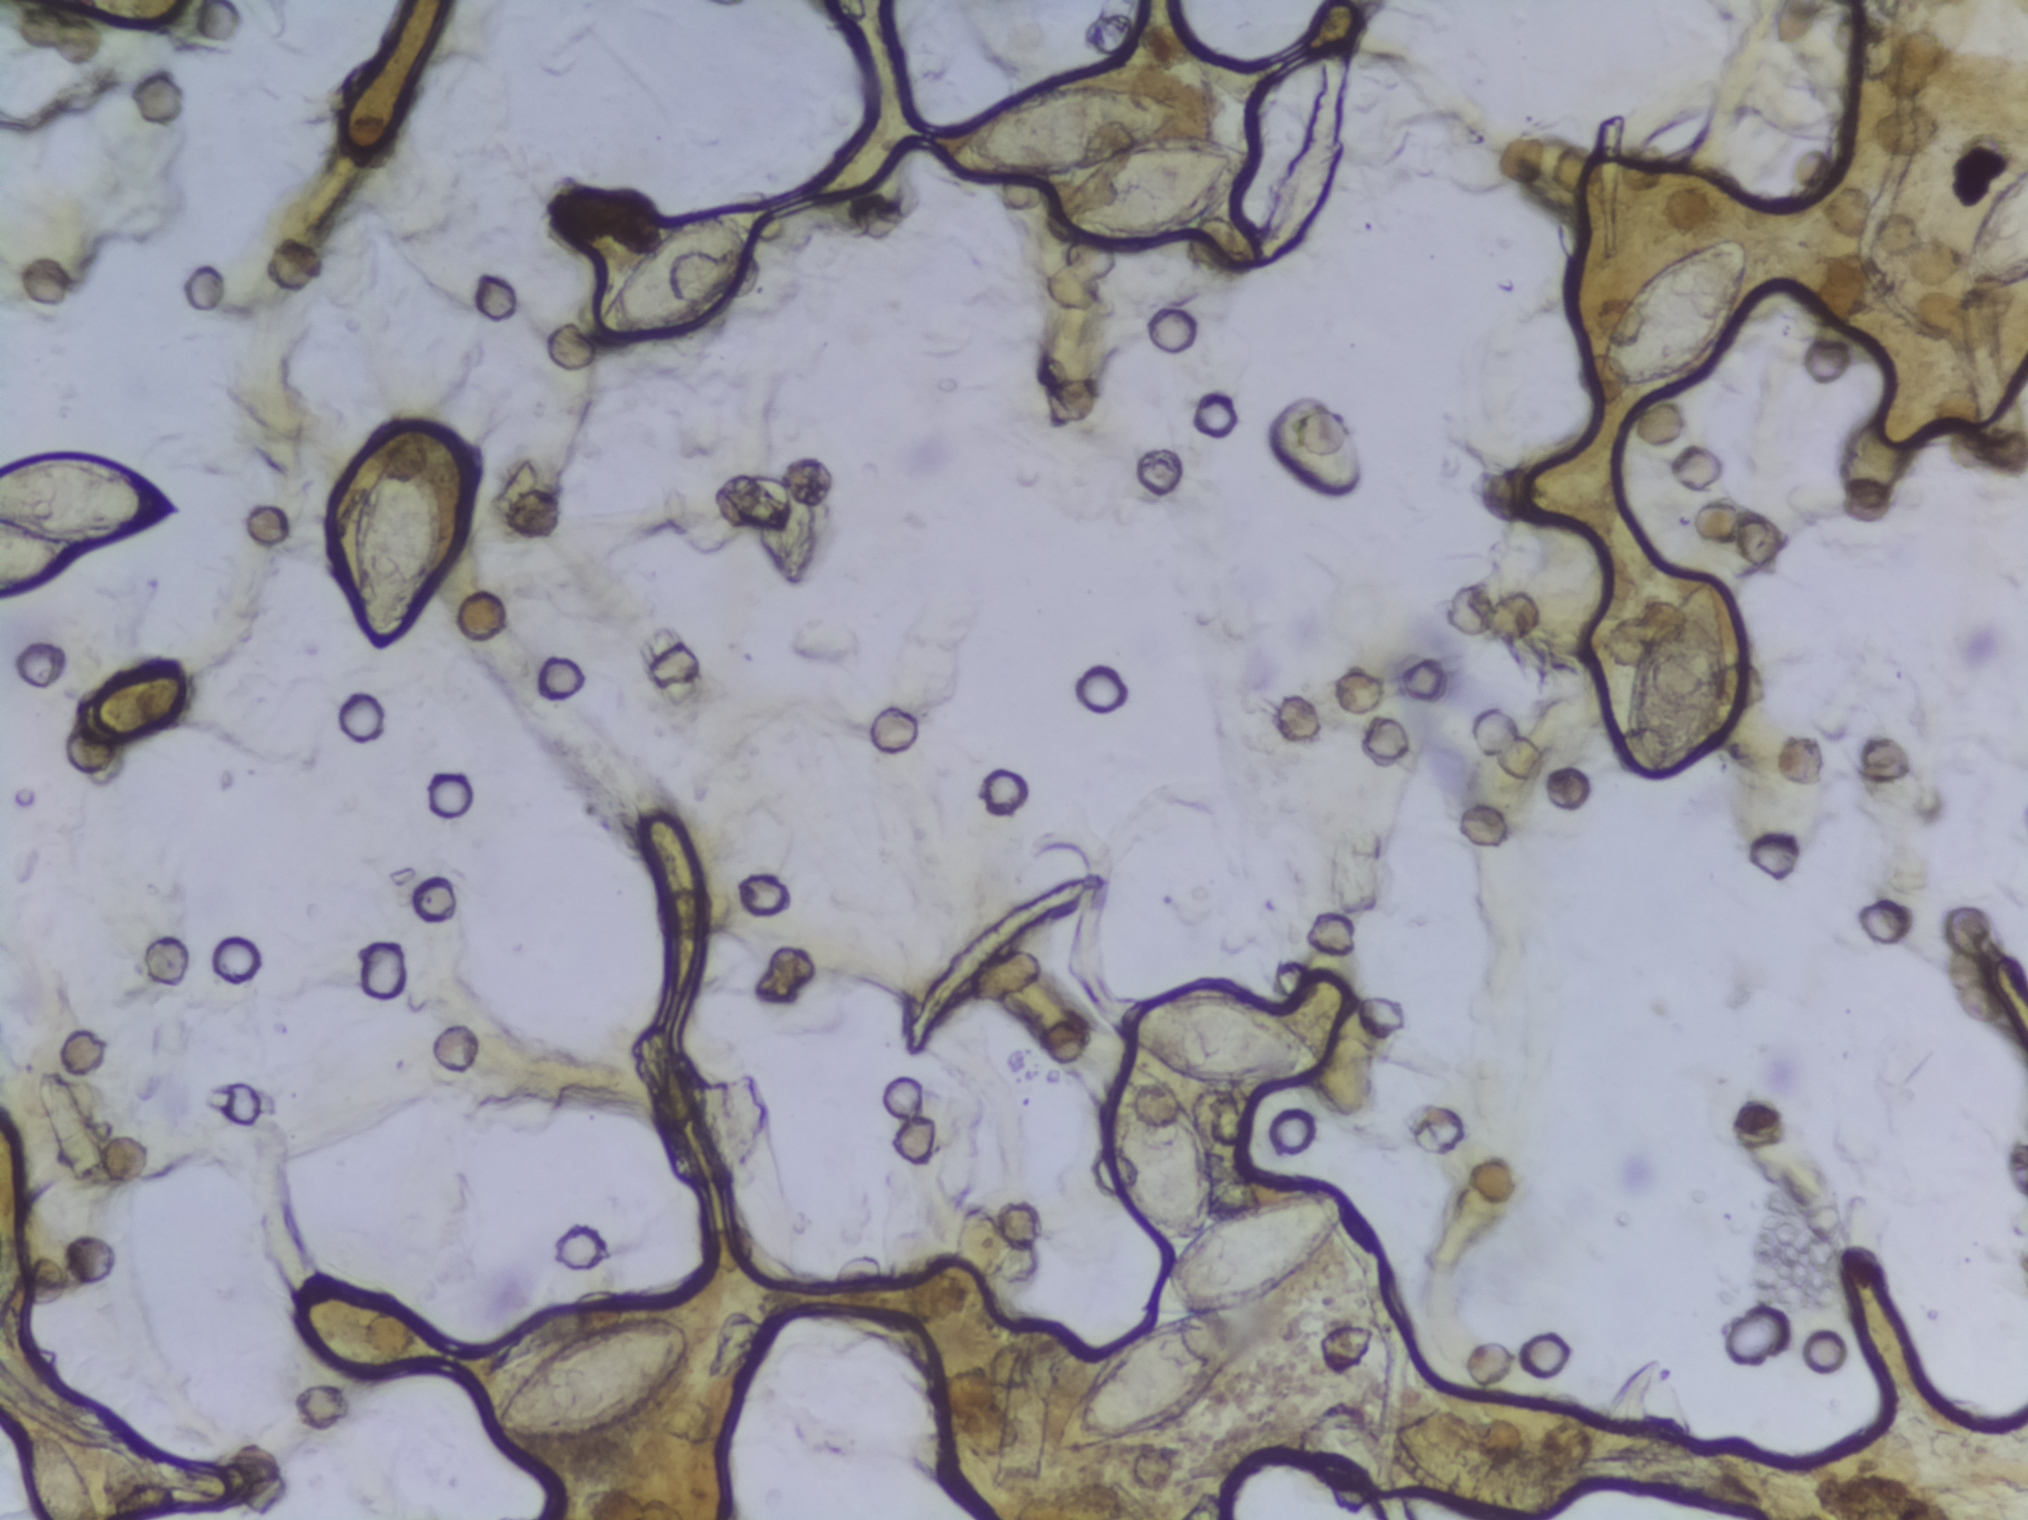
Photomicrograph of a urine filtration membrane, 4× objective. The image covers about 1.5 × 1.1 mm of the membrane.
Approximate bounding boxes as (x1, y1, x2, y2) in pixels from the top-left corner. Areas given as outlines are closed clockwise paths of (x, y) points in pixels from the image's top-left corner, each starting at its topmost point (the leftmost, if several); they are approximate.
11 areas of this image are outlined as Schistosoma eggs, from left to right: box (0, 449, 188, 594) (reaching the left edge of the frame); box (19, 1427, 104, 1519) (reaching the bottom edge of the frame); box (352, 426, 451, 658); box (492, 1317, 691, 1442); box (583, 191, 774, 351); box (957, 81, 1262, 255); outline (1134, 1060), (1167, 1081), (1206, 1135), (1220, 1215), (1277, 1195), (1329, 1192), (1341, 1203), (1342, 1223), (1329, 1247), (1278, 1292), (1223, 1315), (1234, 1363), (1197, 1409), (1134, 1439), (1059, 1454), (1059, 1420), (1094, 1361), (1165, 1319), (1139, 1316), (1137, 1309), (1180, 1253), (1138, 1225), (1105, 1167), (1103, 1121), (1123, 1070); box (1118, 991, 1320, 1089); box (1586, 237, 1751, 398); box (1618, 568, 1737, 785); box (1954, 158, 2027, 299) (reaching the right edge of the frame). Eggs that touch can end up inside the same outlined area. A marked egg may occasionally be S. mansoni rather than S. haematobium.